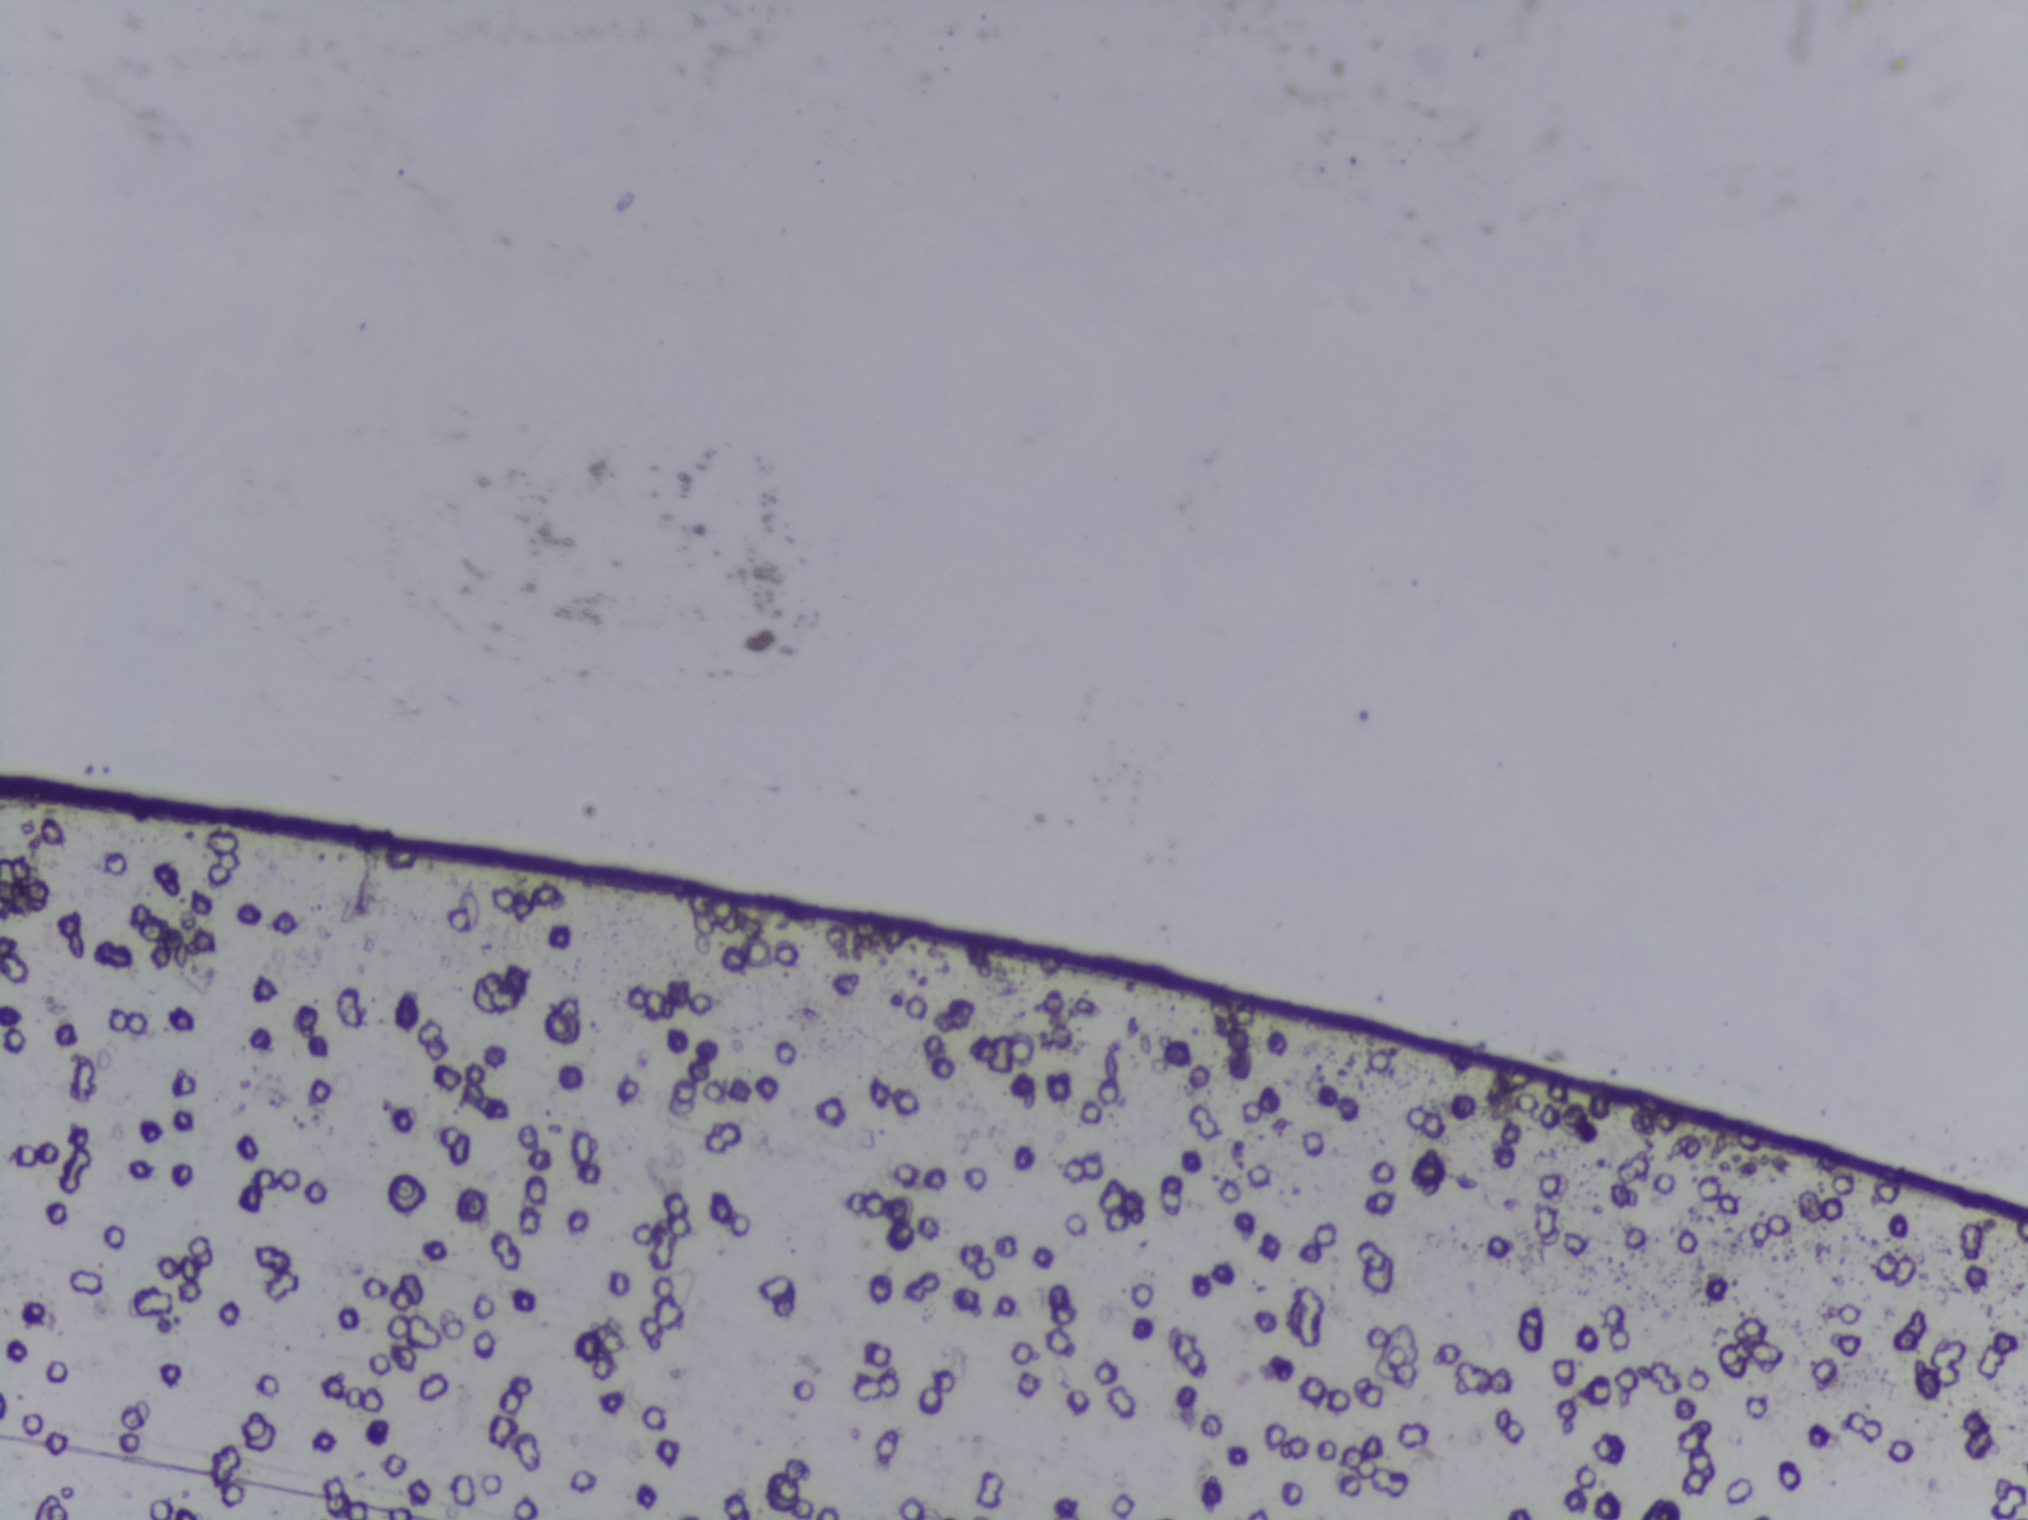
Urine filtration membrane under a 4× objective, photographed by an automated digital microscope.
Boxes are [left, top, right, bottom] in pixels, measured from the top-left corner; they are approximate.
The expert annotation marks no Schistosoma egg in this field of view.